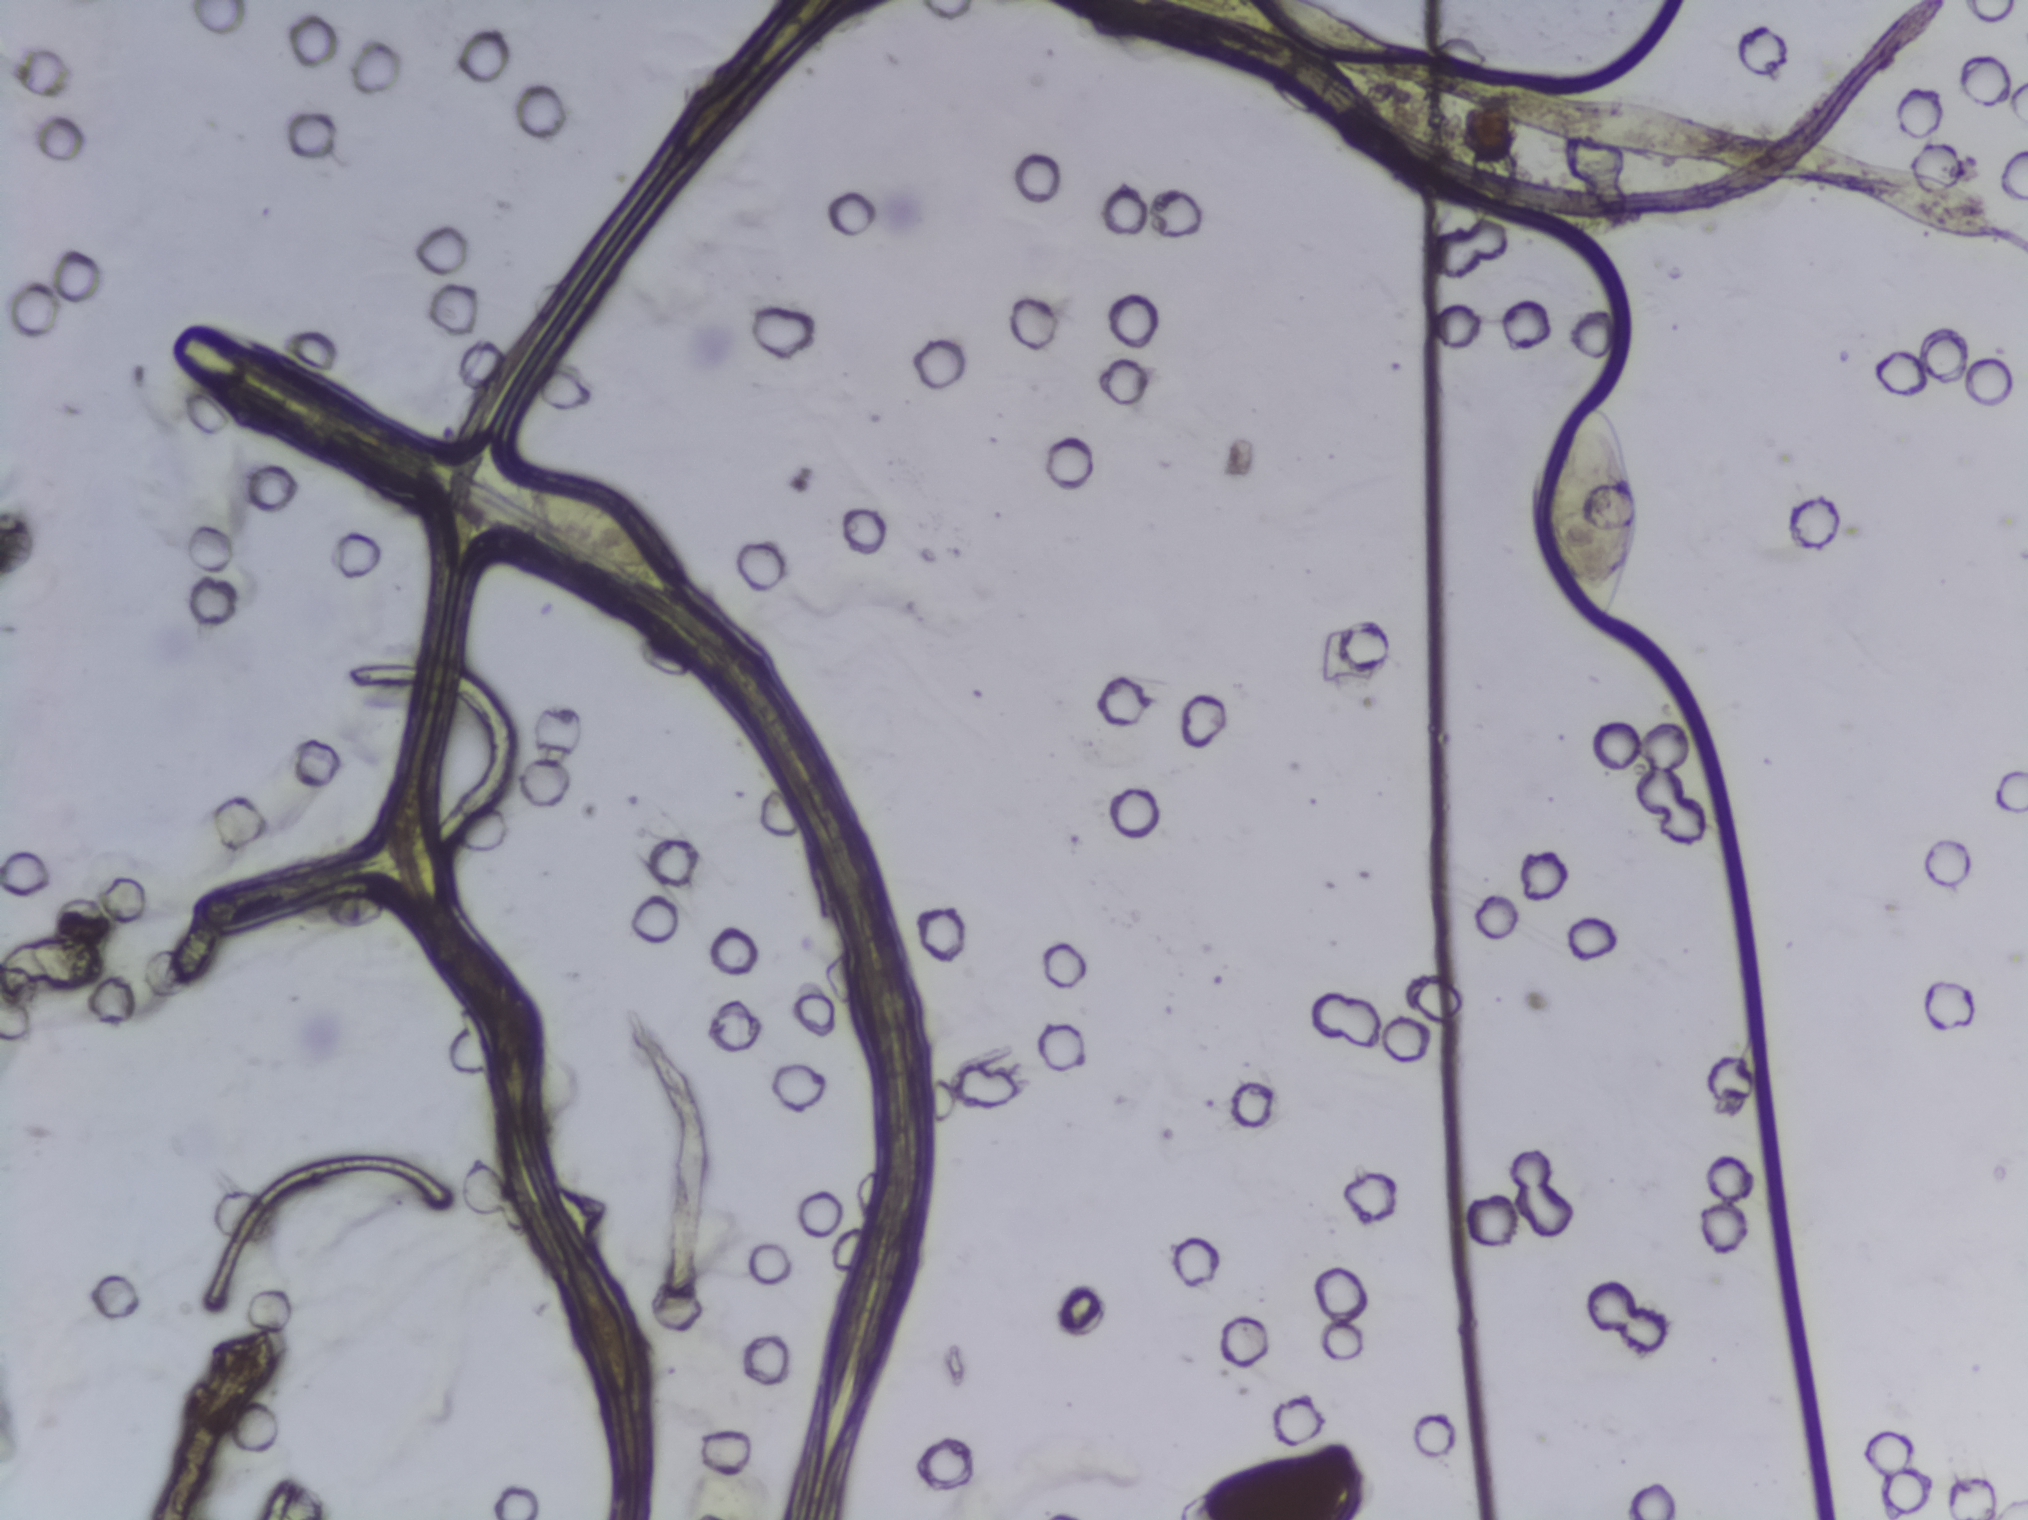
Photomicrograph of a urine filtration membrane, 4× objective. Field of view: about 1.5 mm wide and 1.1 mm high.
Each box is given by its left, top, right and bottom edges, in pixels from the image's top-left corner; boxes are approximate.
Schistosoma eggs are outlined in the expert annotation at (left=515, top=474, right=659, bottom=566) and (left=1539, top=404, right=1641, bottom=618). A single outlined area may contain several eggs.